Photograph from an automated digital microscope: urine filter membrane, 4× objective.
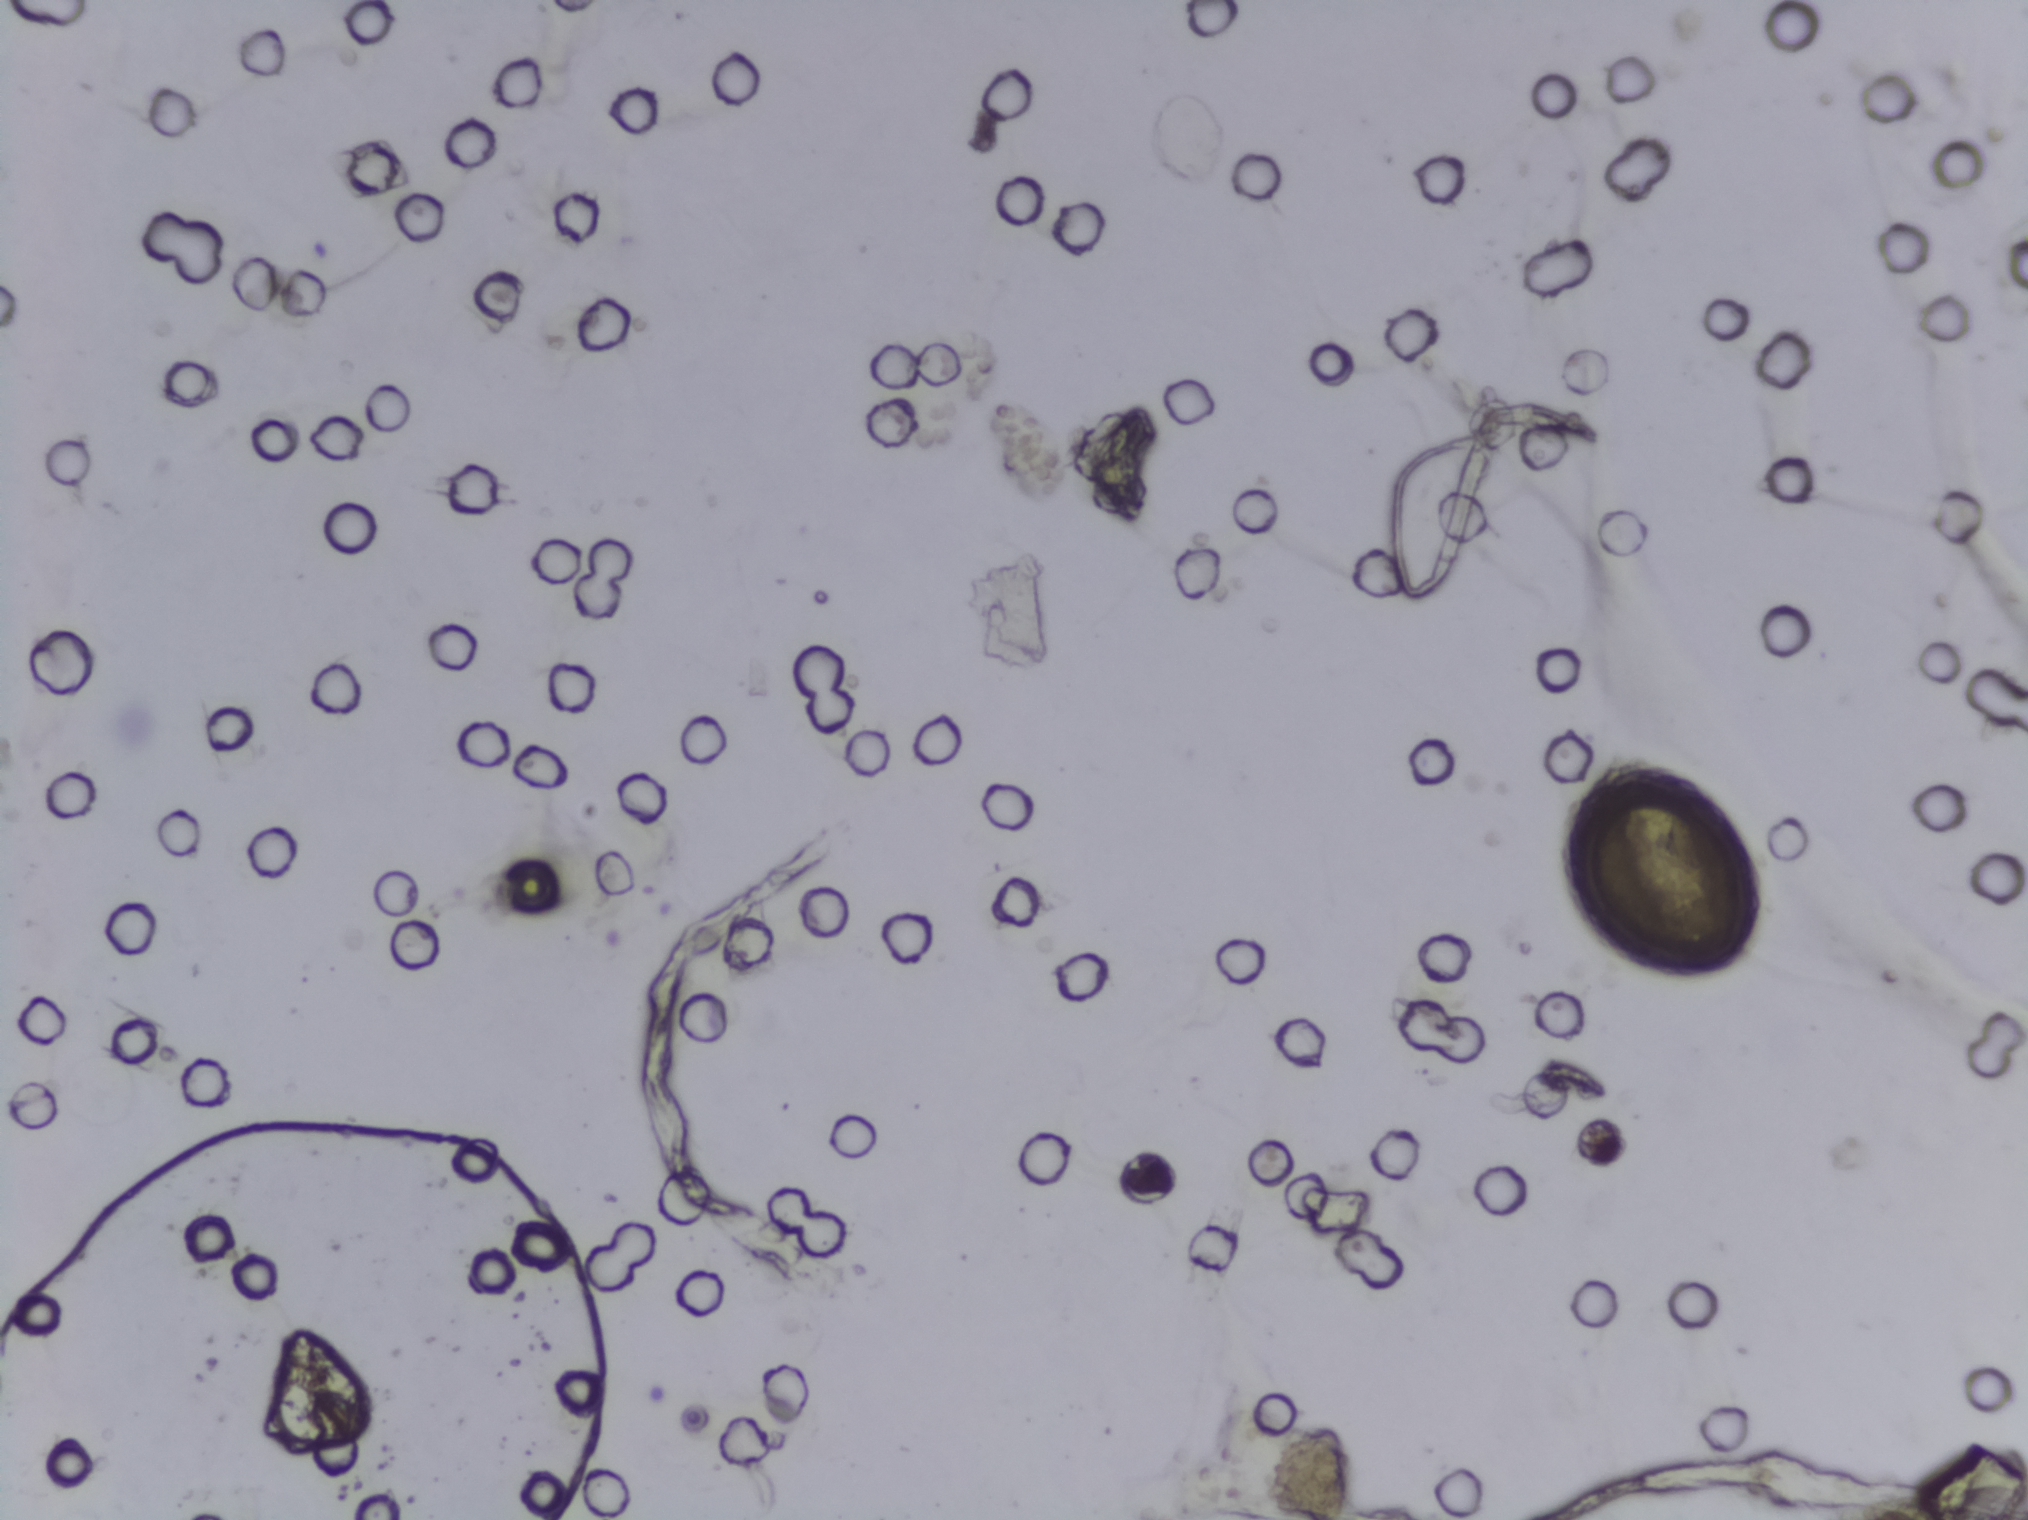
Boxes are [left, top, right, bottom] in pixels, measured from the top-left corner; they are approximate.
Schistosoma eggs are outlined in one area of this image: [1614, 761, 1715, 955]. Marked pixels, not the box around them: about 0.4% of the image. Eggs that touch can end up inside the same outlined area.